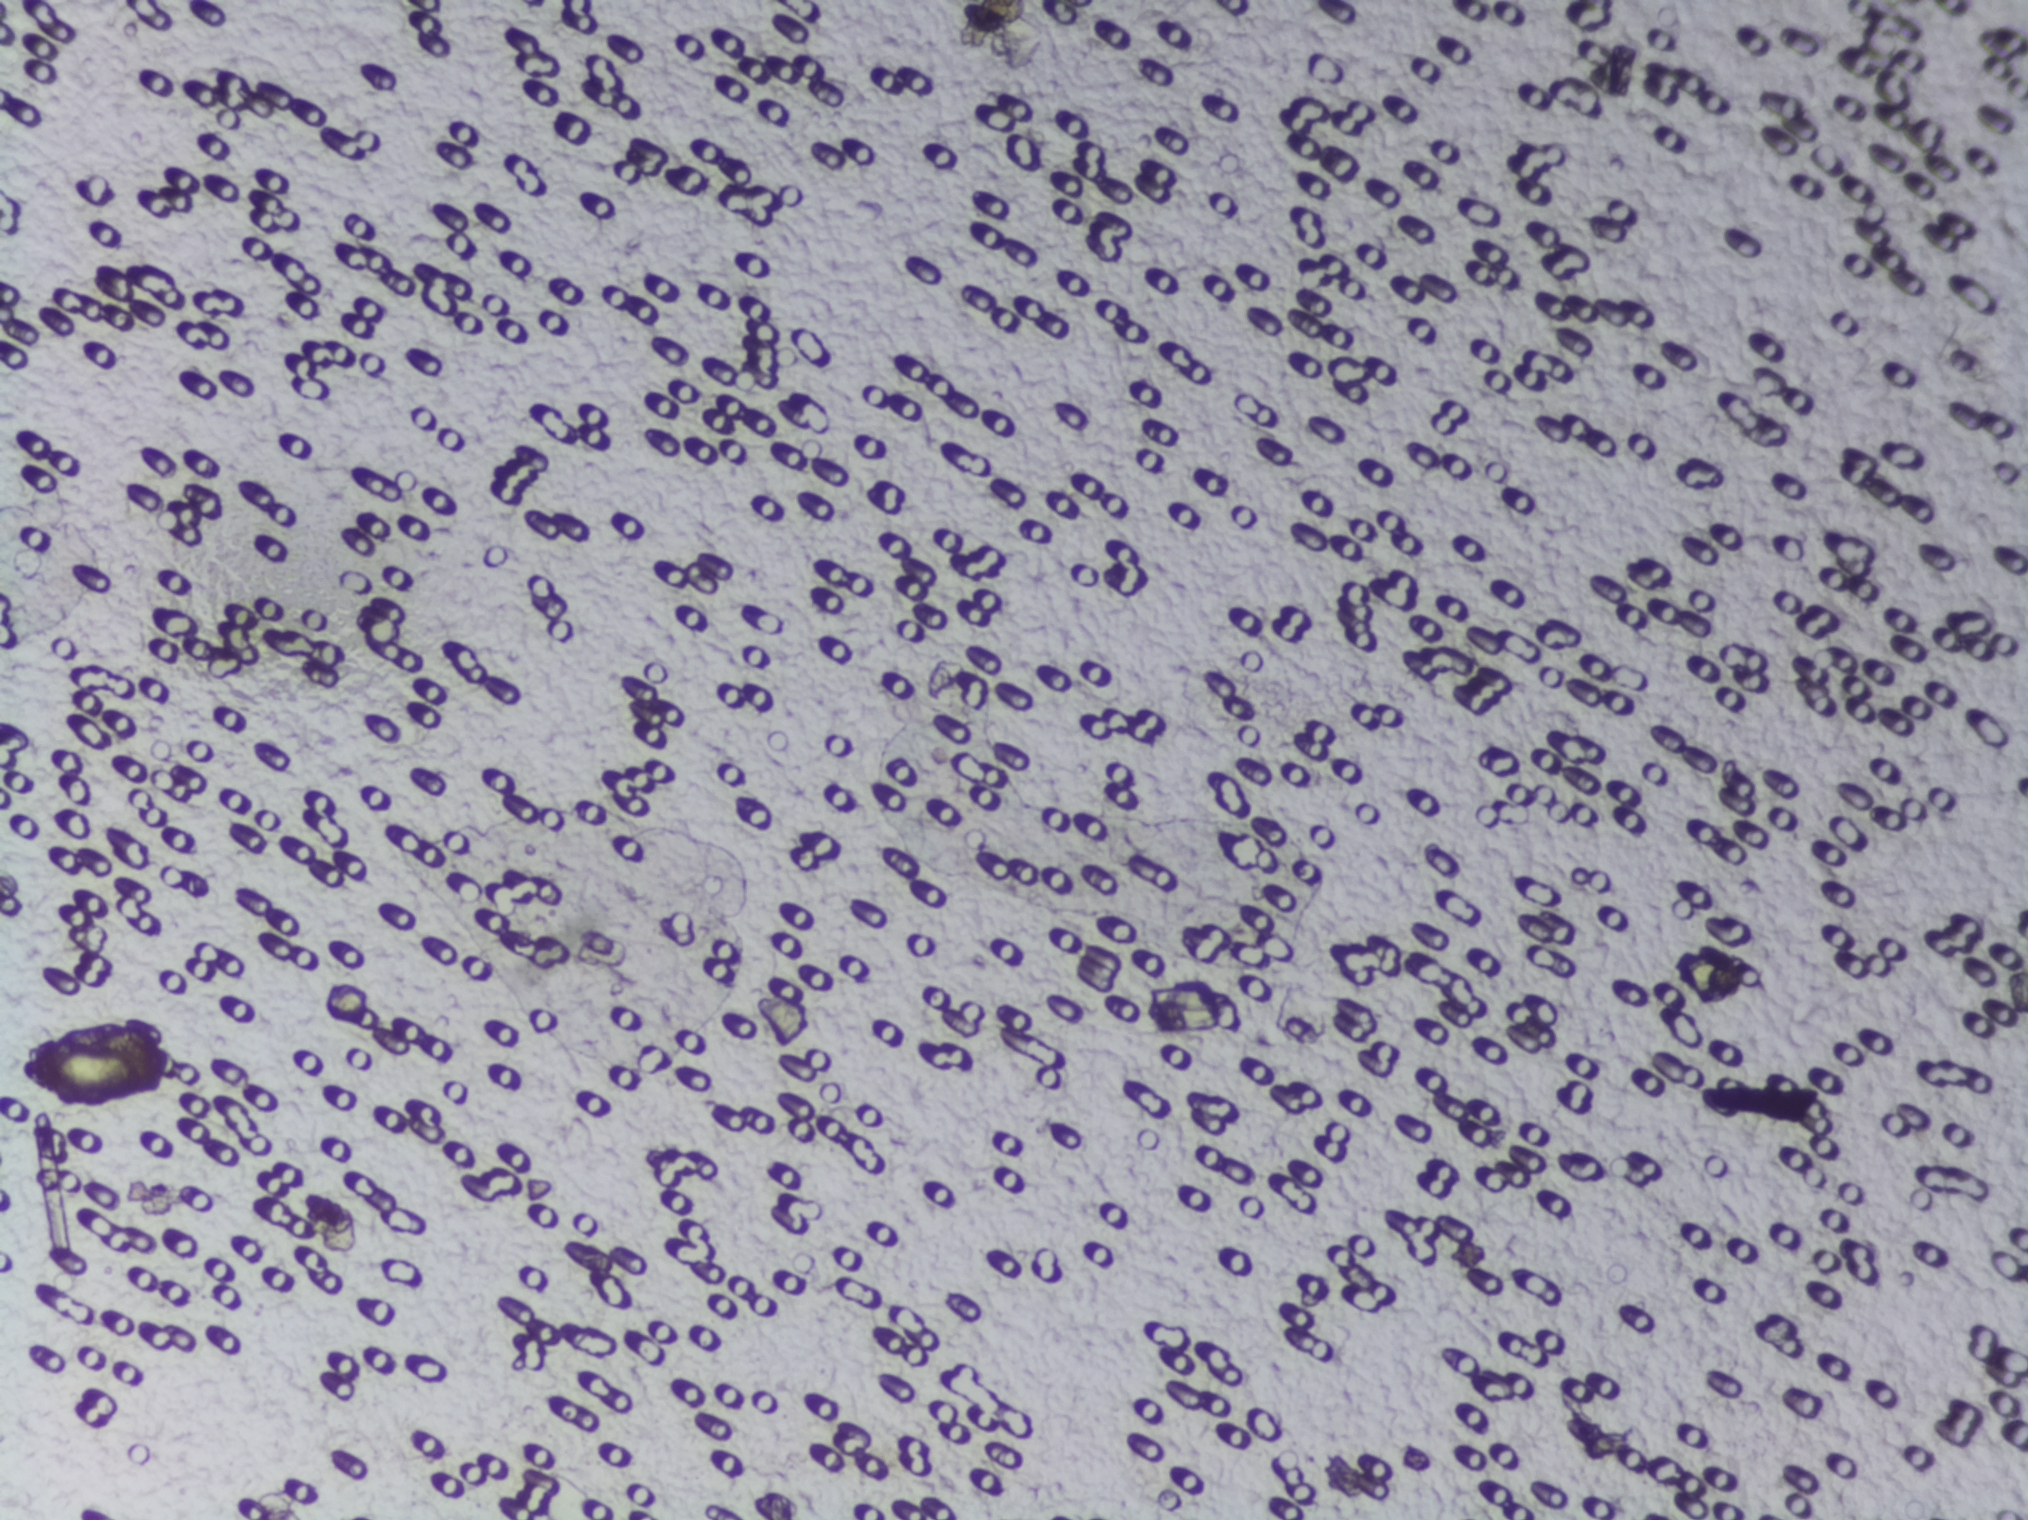
Urine filter membrane photographed through a 4× microscope objective. Field of view: about 1.5 mm wide and 1.1 mm high.
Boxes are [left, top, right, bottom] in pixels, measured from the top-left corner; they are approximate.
Schistosoma eggs are outlined in one area of this image: [14, 1019, 175, 1104]. Eggs that touch can end up inside the same outlined area.